Urine filtration membrane under a 4× objective, photographed by an automated digital microscope.
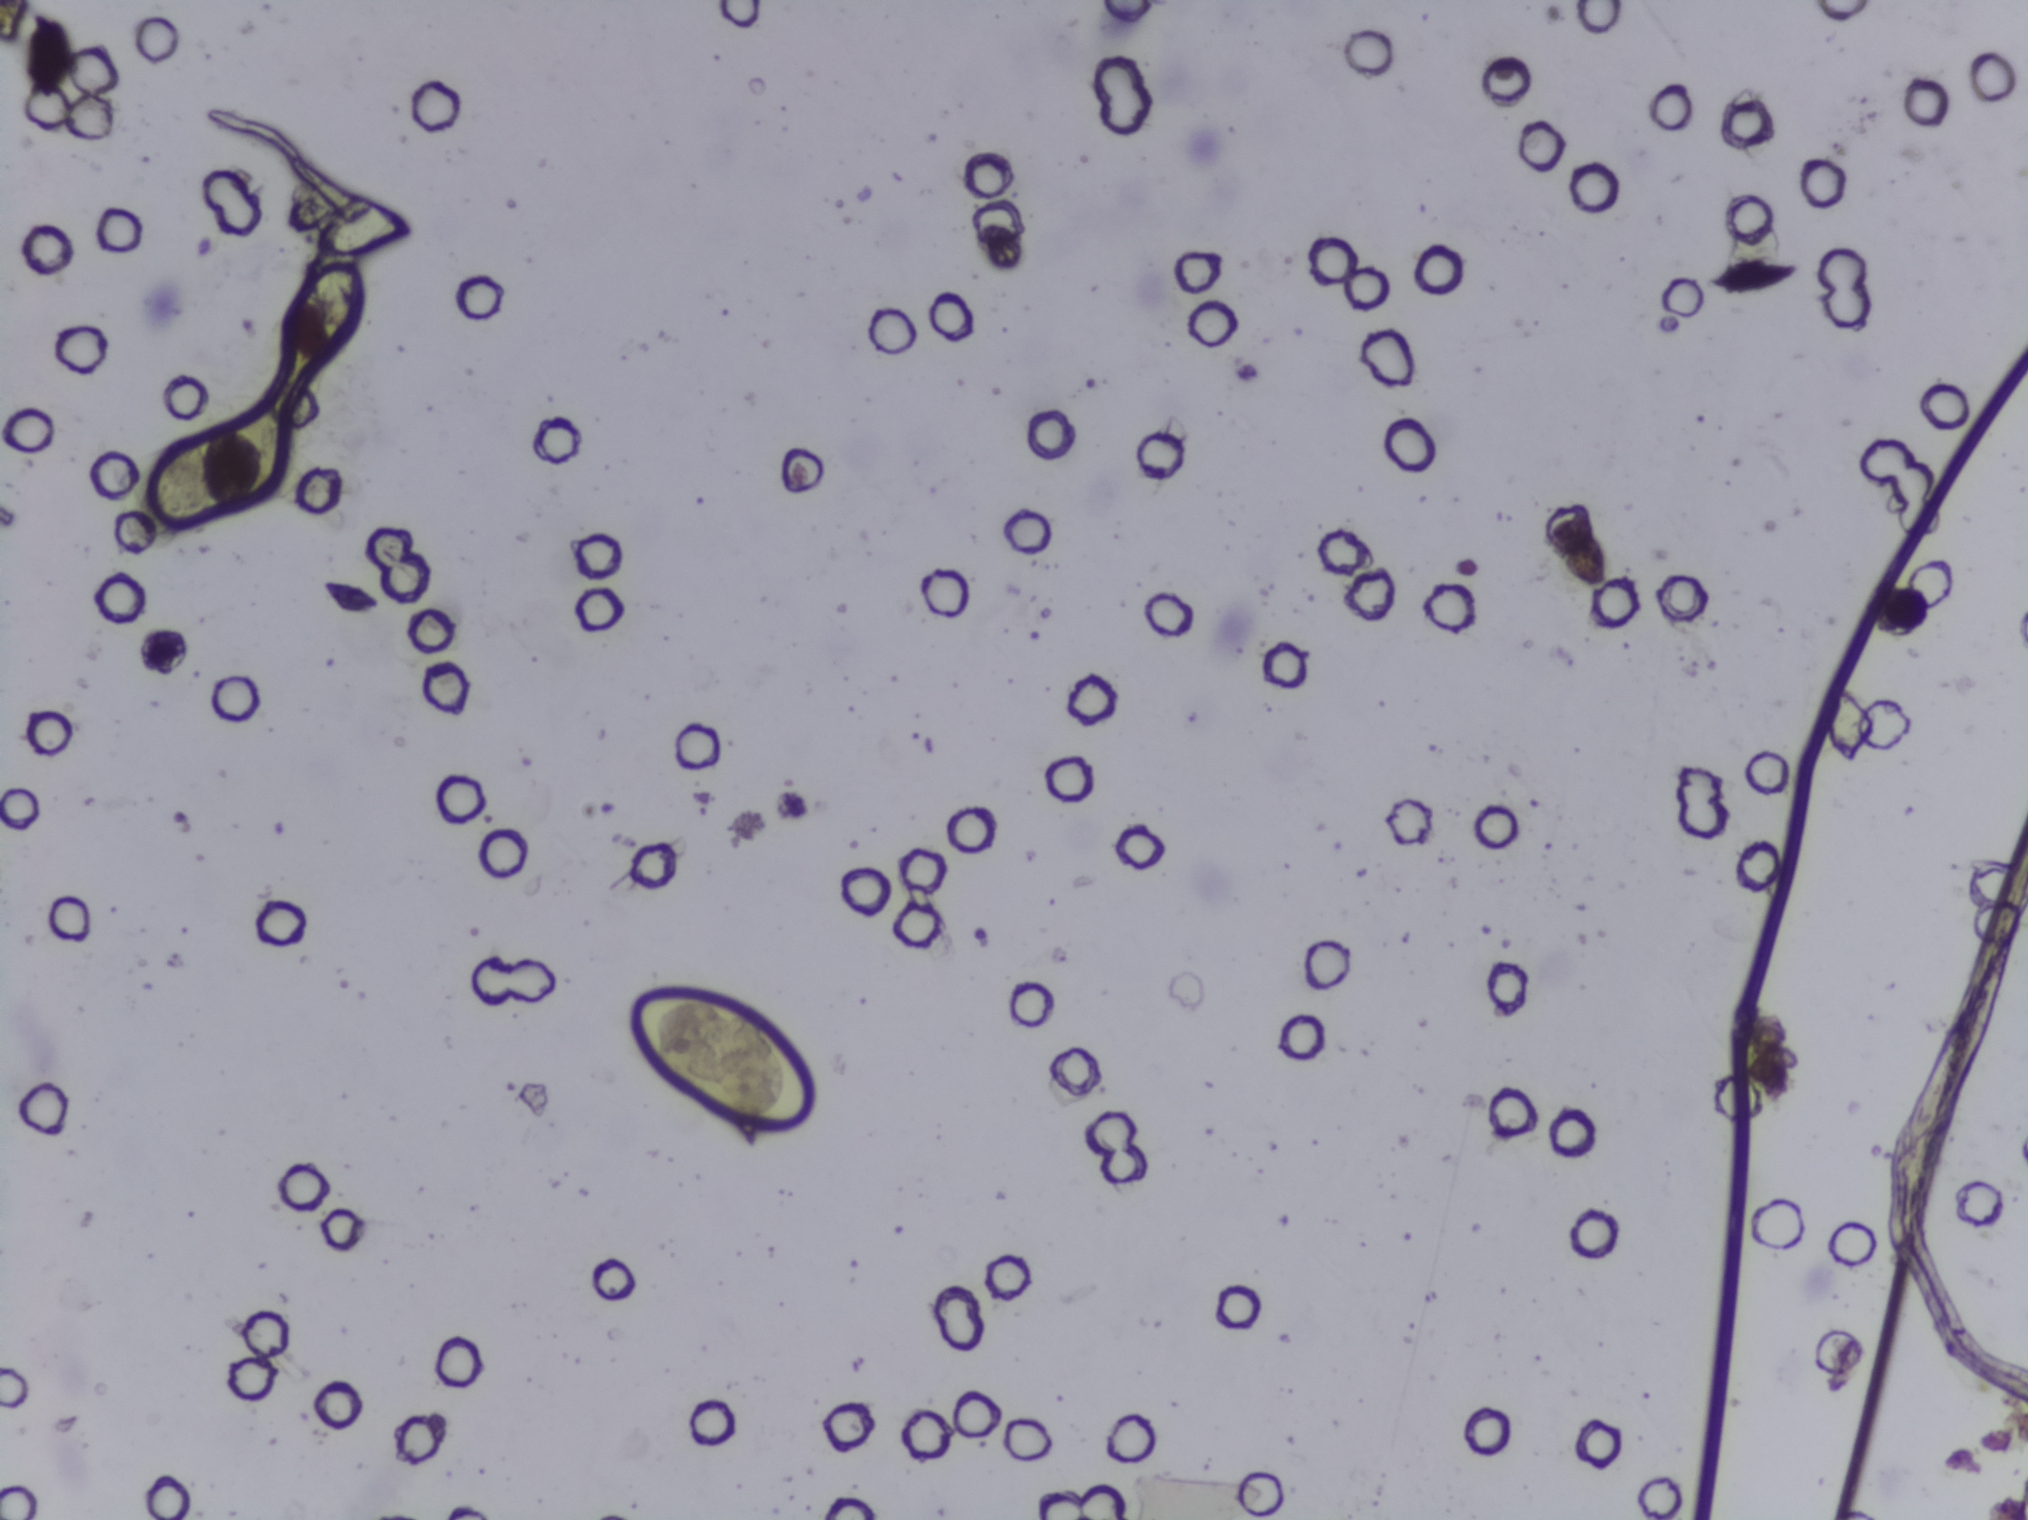
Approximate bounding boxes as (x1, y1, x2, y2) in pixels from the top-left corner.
The expert annotation outlines Schistosoma eggs at (624, 987, 815, 1141). The marked pixels themselves, not the box around them, cover about 0.7% of the image. An outlined area can hold more than one egg.